One field of view of a urine filter membrane, 4× objective, 2028 × 1520 pixels.
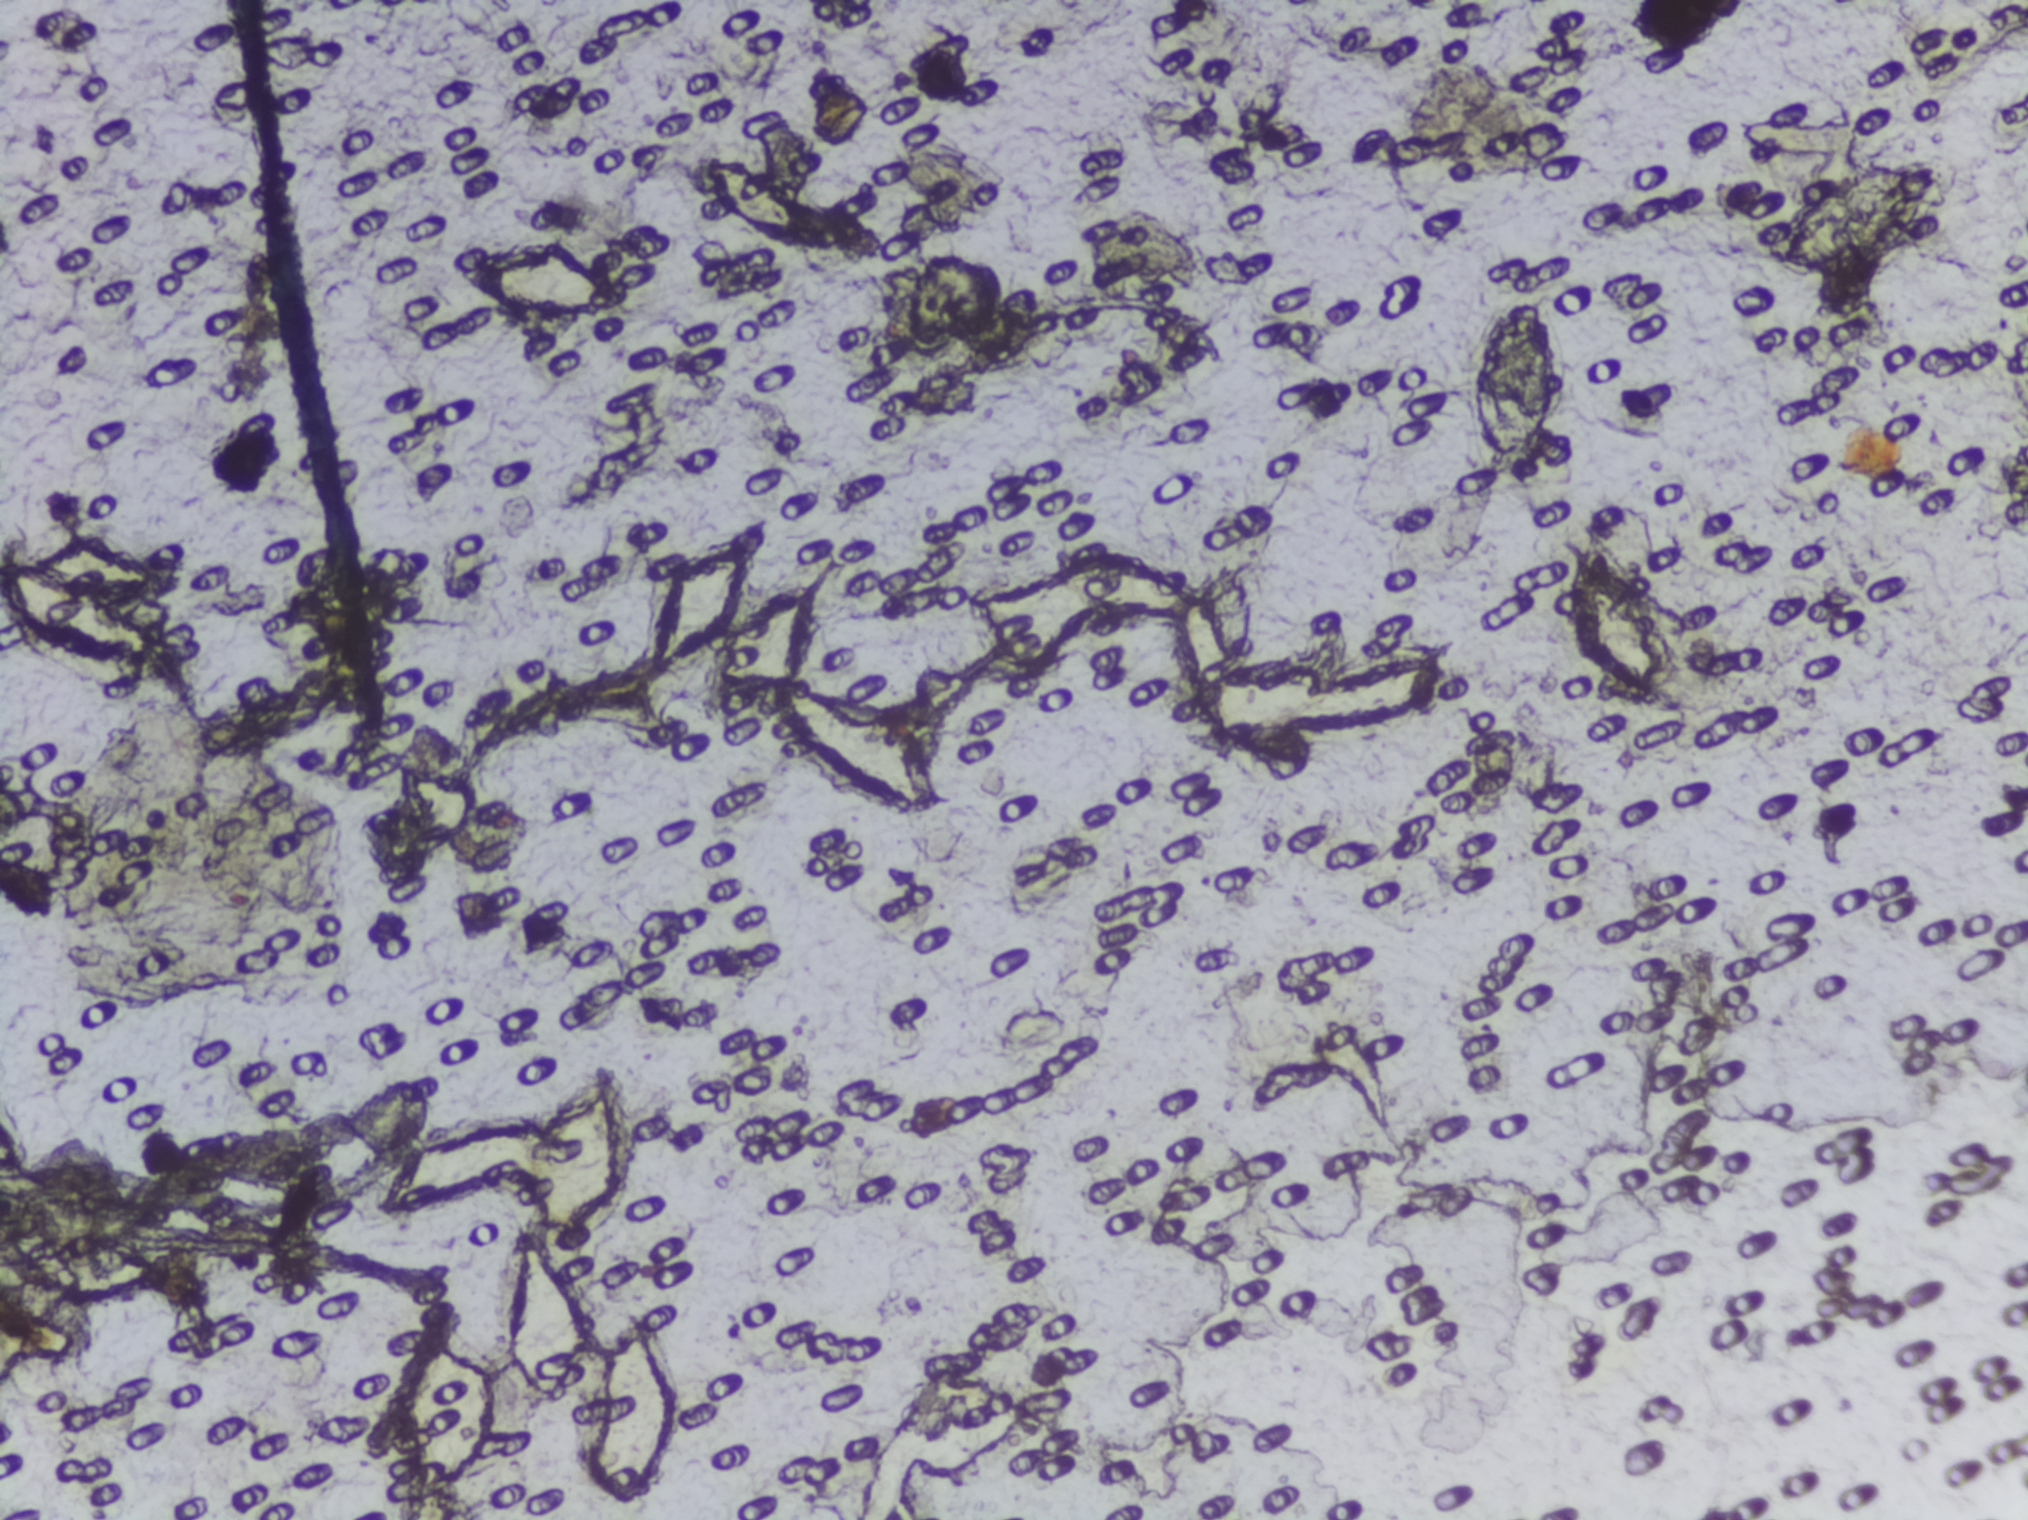
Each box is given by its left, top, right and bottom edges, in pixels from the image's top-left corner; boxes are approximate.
Schistosoma eggs are outlined in the expert annotation at (left=1465, top=288, right=1559, bottom=485); (left=1568, top=526, right=1701, bottom=706); (left=1766, top=151, right=1949, bottom=287). An outlined area can hold more than one egg.